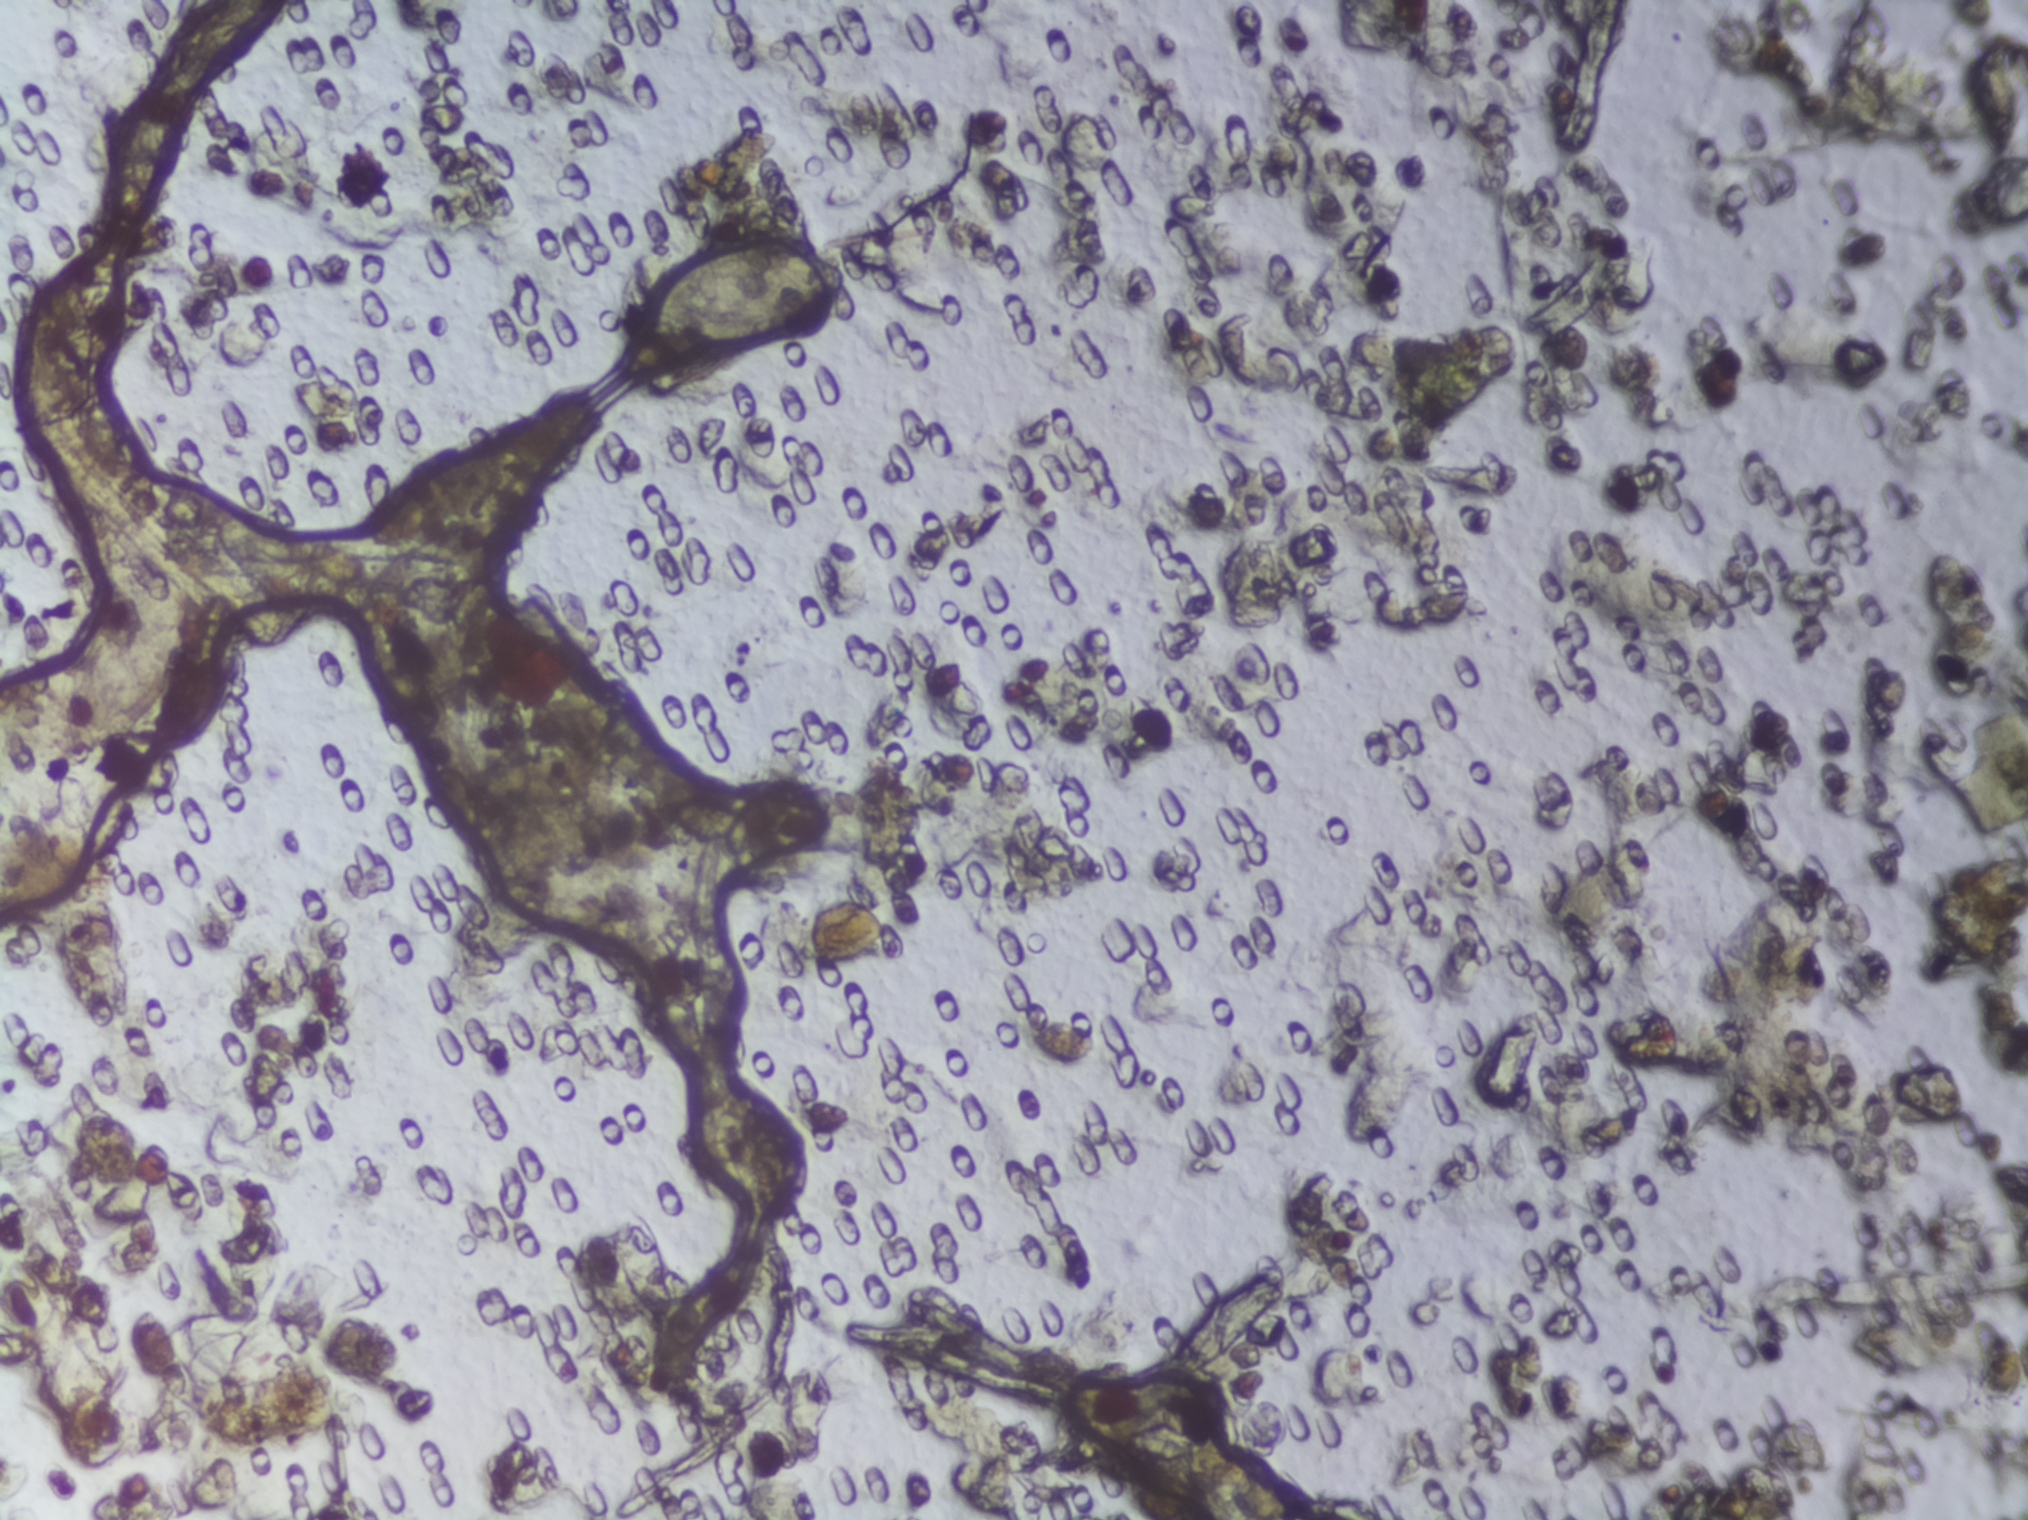
Urine filter membrane photographed through a 4× microscope objective. The field of view is about 1.5 mm × 1.1 mm.
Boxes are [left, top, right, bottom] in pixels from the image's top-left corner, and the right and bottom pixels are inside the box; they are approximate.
{"schistosoma_egg_areas_xyxy_px": [[69, 573, 202, 744], [371, 442, 464, 545], [631, 244, 844, 353]]}
An outlined area can hold more than one egg. Any one outlined egg may, rarely, be S. mansoni rather than S. haematobium.